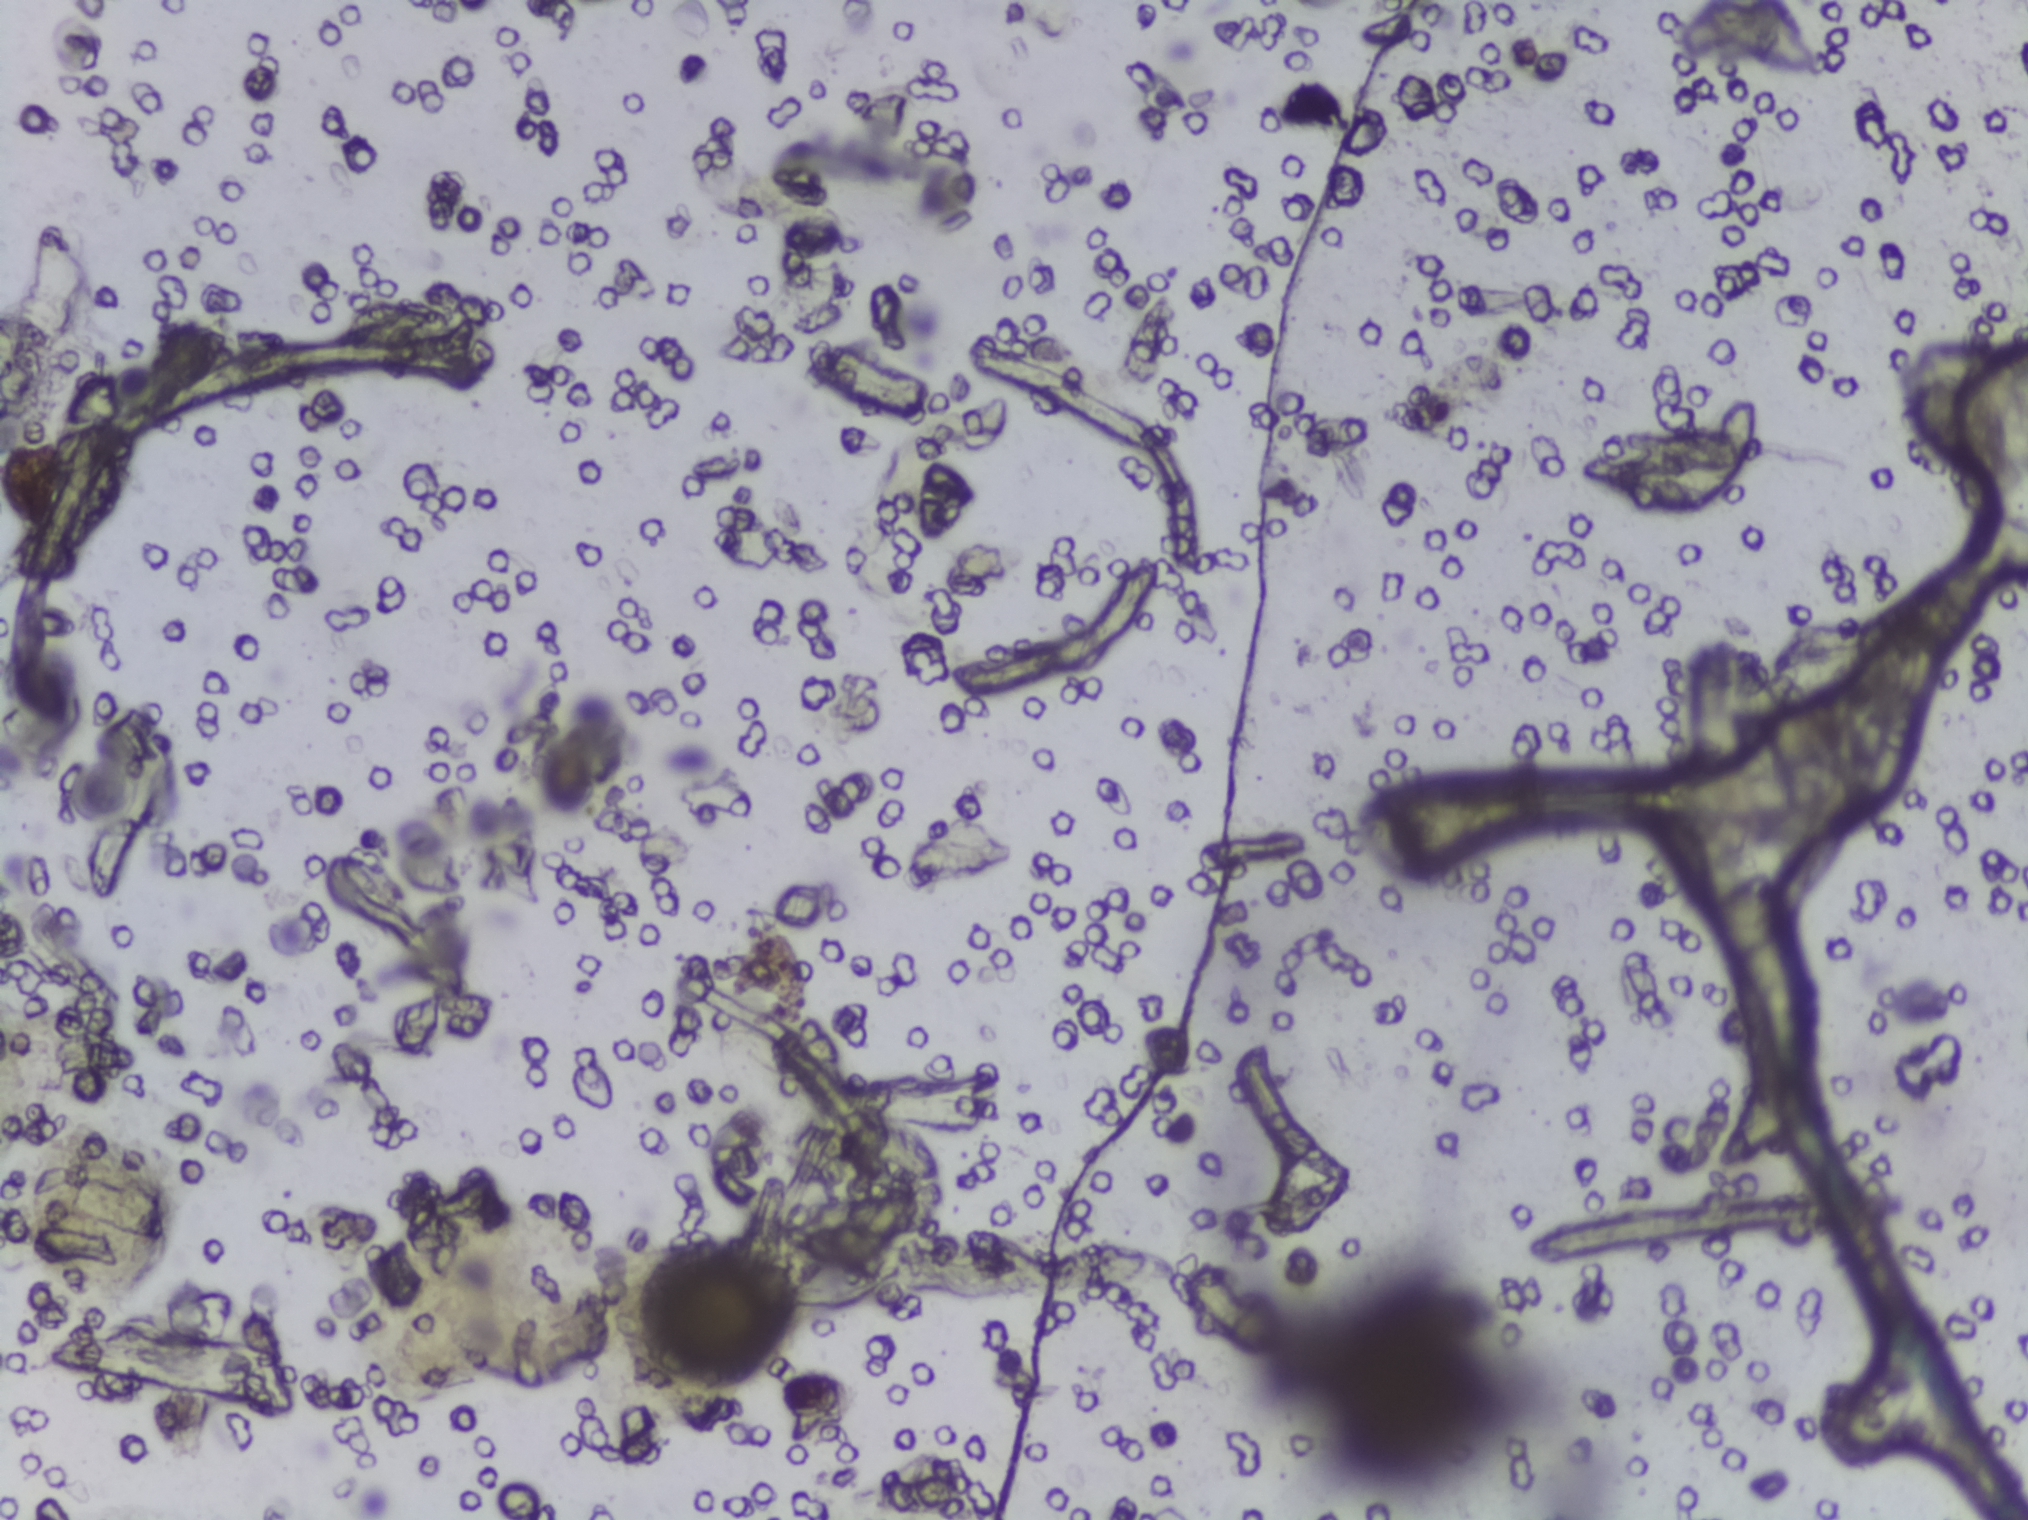
Urine filtration membrane under a 4× objective, photographed by an automated digital microscope.
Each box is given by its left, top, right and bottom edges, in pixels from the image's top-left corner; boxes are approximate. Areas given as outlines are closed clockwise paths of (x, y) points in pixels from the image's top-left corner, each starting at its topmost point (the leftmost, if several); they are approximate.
No Schistosoma egg is outlined in this image's expert annotation.